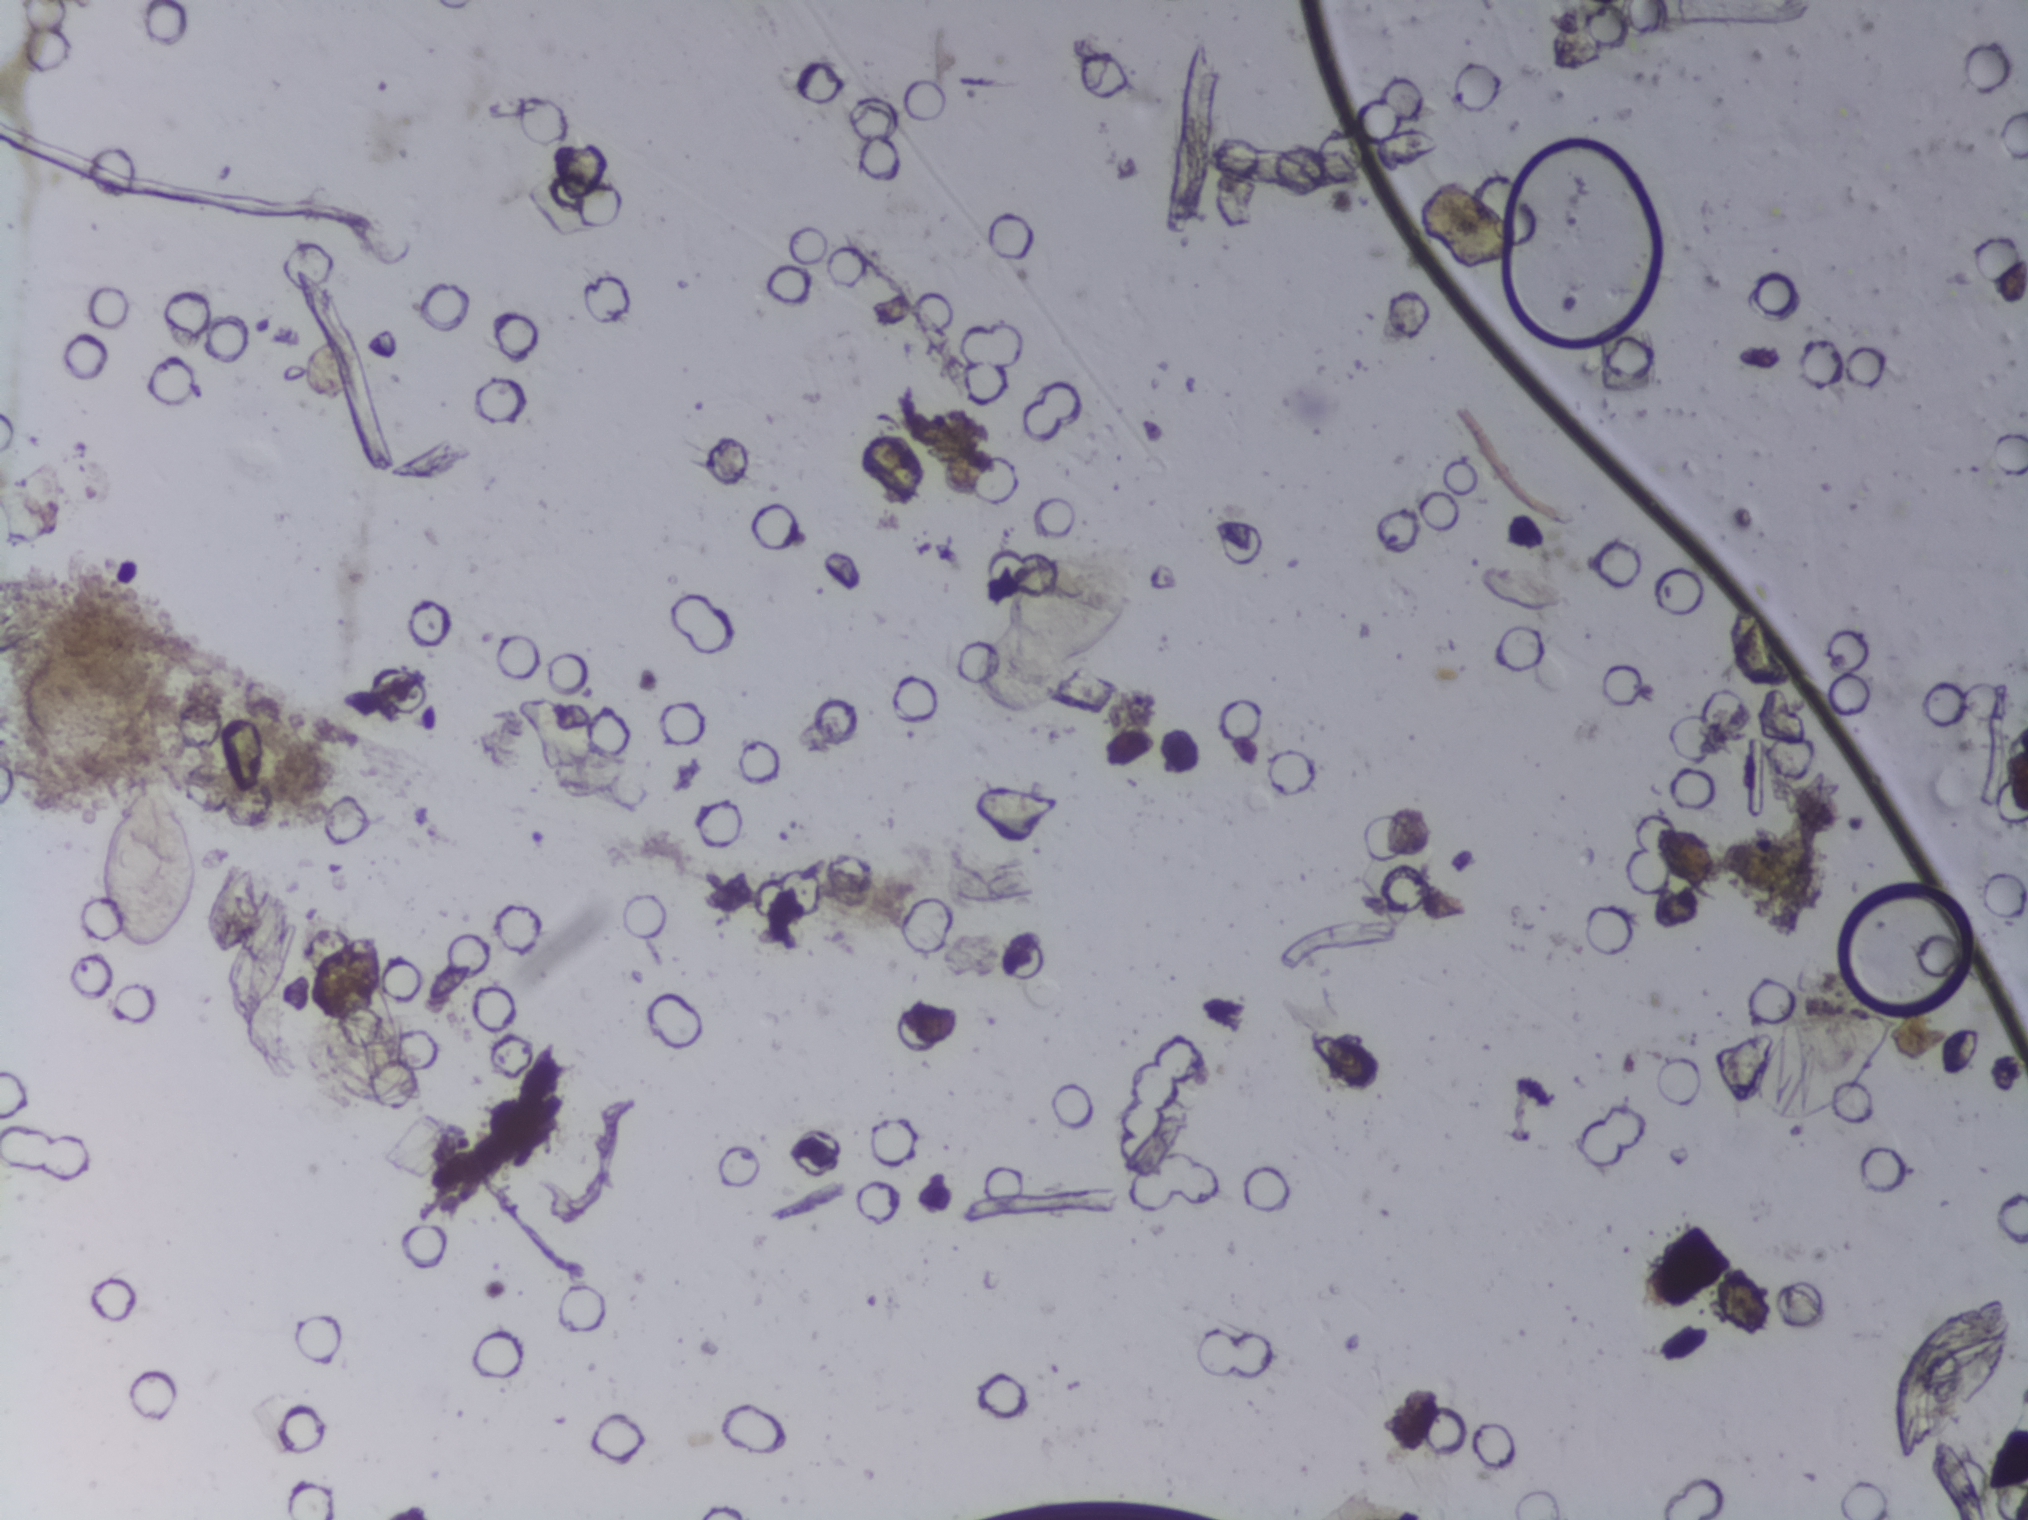
Urine filtration membrane under a 4× objective, photographed by an automated digital microscope.
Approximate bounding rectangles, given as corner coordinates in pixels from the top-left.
Findings: two areas outlined as Schistosoma eggs. Locations, left to right: (x1=101, y1=779, x2=197, y2=954); (x1=1746, y1=1013, x2=1900, y2=1124). An outlined area can hold more than one egg.